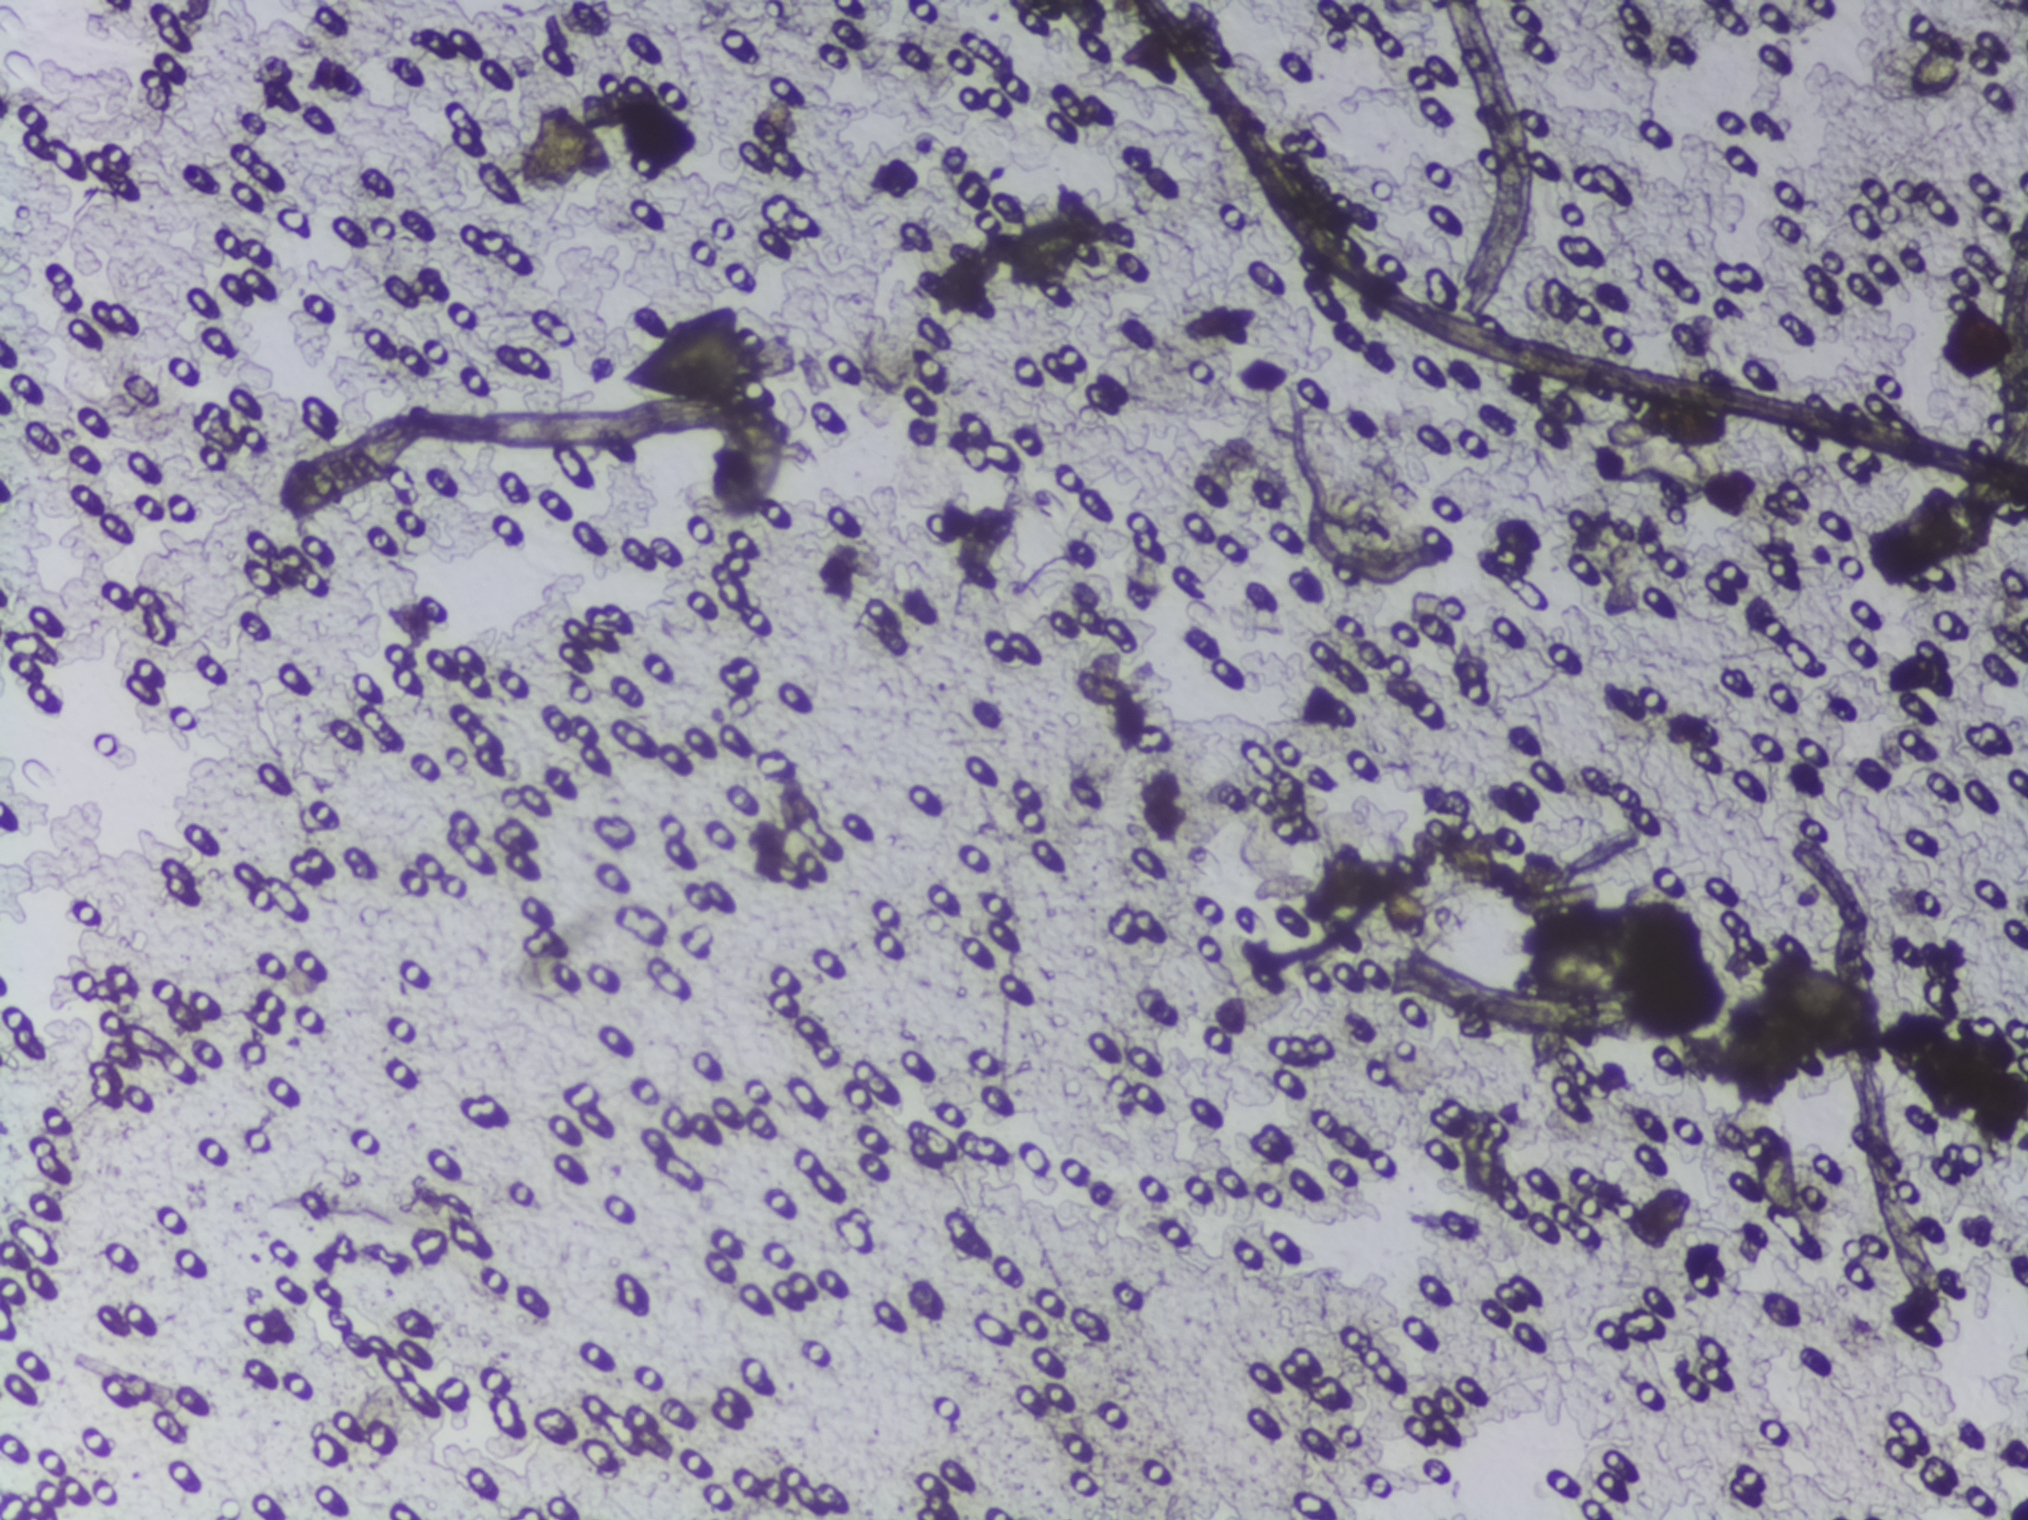
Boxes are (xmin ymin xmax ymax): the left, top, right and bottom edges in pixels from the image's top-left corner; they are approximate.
Findings: one area outlined as Schistosoma eggs. Location: (xmin=615 ymin=299 xmax=749 ymax=405). About 0.4% of the image's pixels are marked (the marked pixels themselves, not the box around them). An outlined area can hold more than one egg.
Photograph from an automated digital microscope: urine filter membrane, 4× objective.